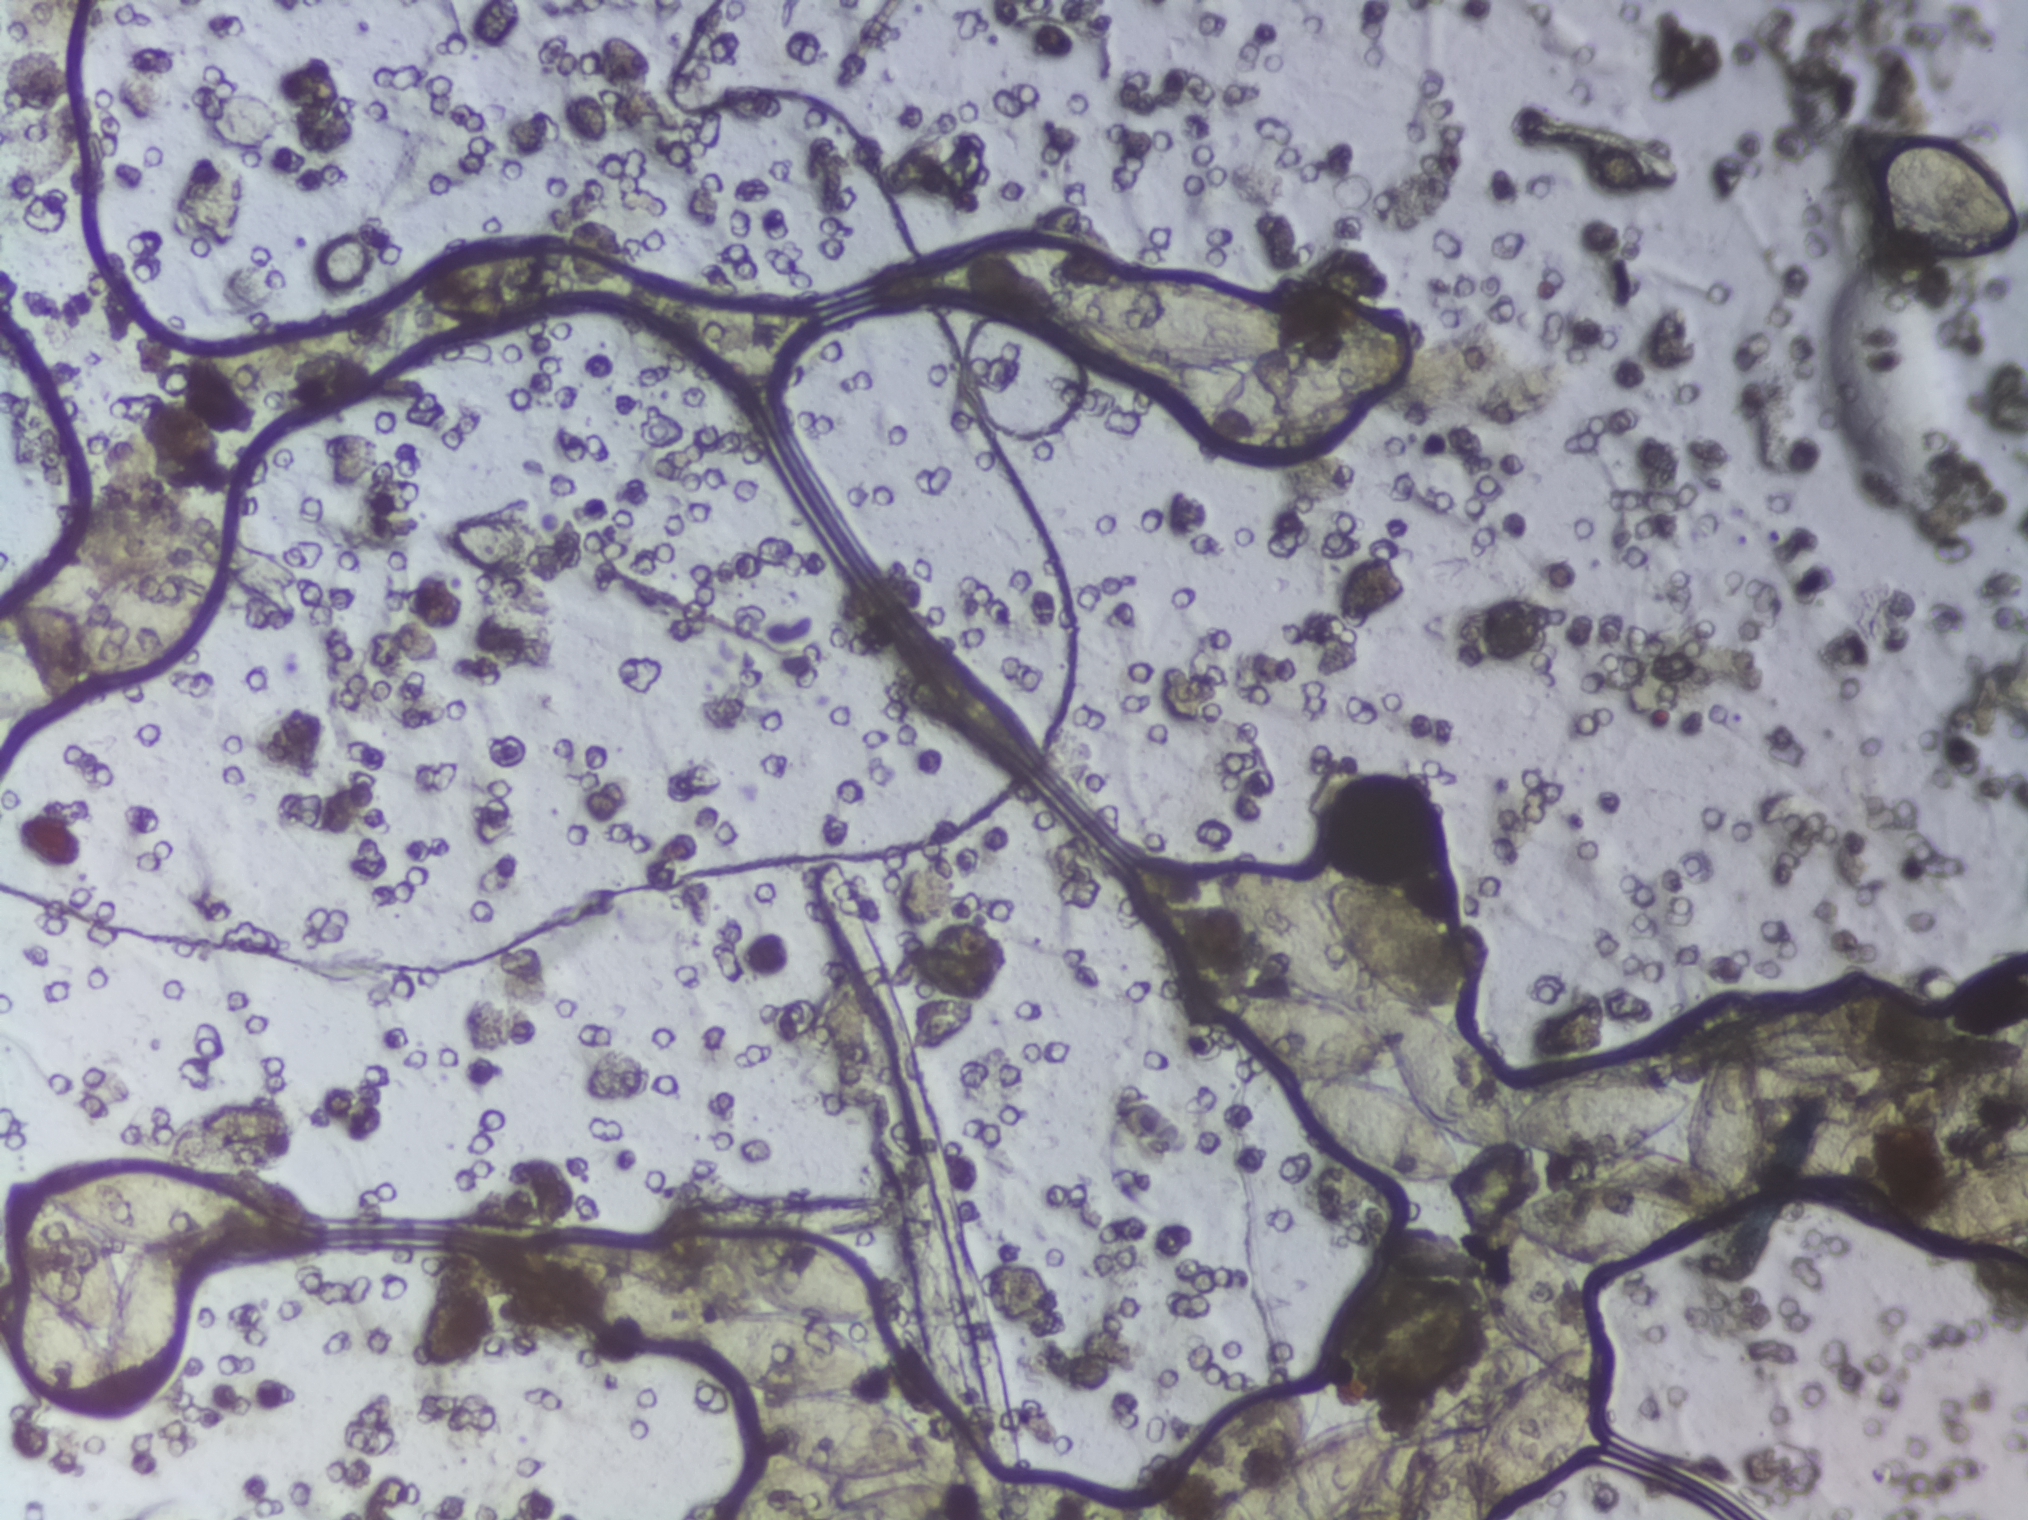
Microscope photograph (4× objective) of a membrane that a urine sample was filtered through.
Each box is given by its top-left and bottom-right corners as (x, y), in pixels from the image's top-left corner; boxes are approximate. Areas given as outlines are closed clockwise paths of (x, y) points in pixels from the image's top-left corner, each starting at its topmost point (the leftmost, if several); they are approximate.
Findings: eight areas outlined as Schistosoma eggs. Locations: box top-left (0, 500), bottom-right (233, 721) (reaching the left edge of the frame); box top-left (0, 1100), bottom-right (304, 1422) (eggs clustered together; reaching the left edge of the frame); outline (729, 1231), (825, 1240), (866, 1271), (879, 1320), (819, 1326), (883, 1363), (897, 1356), (931, 1390), (957, 1435), (959, 1467), (949, 1485), (969, 1500), (975, 1519), (719, 1519), (749, 1474), (791, 1460), (751, 1443), (737, 1421), (738, 1410), (784, 1396), (725, 1376), (685, 1341), (642, 1340), (594, 1323), (561, 1289), (547, 1244), (635, 1247), (695, 1283), (712, 1318), (772, 1311), (713, 1249), (713, 1238) (eggs clustered together; reaching the bottom edge of the frame); outline (1039, 227), (1112, 235), (1126, 252), (1127, 274), (1166, 275), (1281, 302), (1299, 316), (1302, 334), (1344, 325), (1403, 325), (1413, 335), (1411, 371), (1374, 415), (1315, 434), (1257, 434), (1213, 422), (1206, 413), (1229, 371), (1179, 375), (1113, 354), (1061, 320), (1062, 297), (992, 298), (932, 280), (939, 265), (964, 250); outline (1293, 861), (1323, 869), (1333, 880), (1364, 879), (1389, 888), (1448, 927), (1477, 997), (1475, 1014), (1451, 1019), (1516, 1107), (1531, 1088), (1570, 1070), (1636, 1072), (1693, 1091), (1714, 1049), (1734, 1034), (1745, 1041), (1752, 1036), (1756, 1060), (1800, 1058), (1812, 1070), (1804, 1120), (1790, 1136), (1766, 1142), (1766, 1156), (1739, 1212), (1712, 1222), (1698, 1243), (1661, 1263), (1621, 1273), (1578, 1269), (1614, 1359), (1610, 1434), (1580, 1471), (1497, 1518), (1156, 1515), (1157, 1491), (1177, 1452), (1202, 1423), (1232, 1403), (1269, 1386), (1327, 1381), (1312, 1437), (1364, 1415), (1370, 1399), (1389, 1393), (1455, 1341), (1494, 1327), (1472, 1281), (1426, 1285), (1395, 1275), (1374, 1252), (1383, 1228), (1423, 1226), (1466, 1245), (1468, 1228), (1480, 1215), (1574, 1180), (1565, 1162), (1526, 1151), (1488, 1154), (1456, 1141), (1464, 1178), (1447, 1185), (1403, 1185), (1320, 1143), (1290, 1096), (1293, 1075), (1209, 1004), (1230, 985), (1284, 987), (1237, 952), (1215, 898), (1215, 871), (1242, 862) (eggs clustered together; reaching the bottom edge of the frame); box top-left (1785, 1031), bottom-right (2027, 1197) (reaching the right edge of the frame); box top-left (1848, 133), bottom-right (2018, 240); box top-left (1903, 1149), bottom-right (2027, 1252) (reaching the right edge of the frame). Eggs that touch can end up inside the same outlined area.